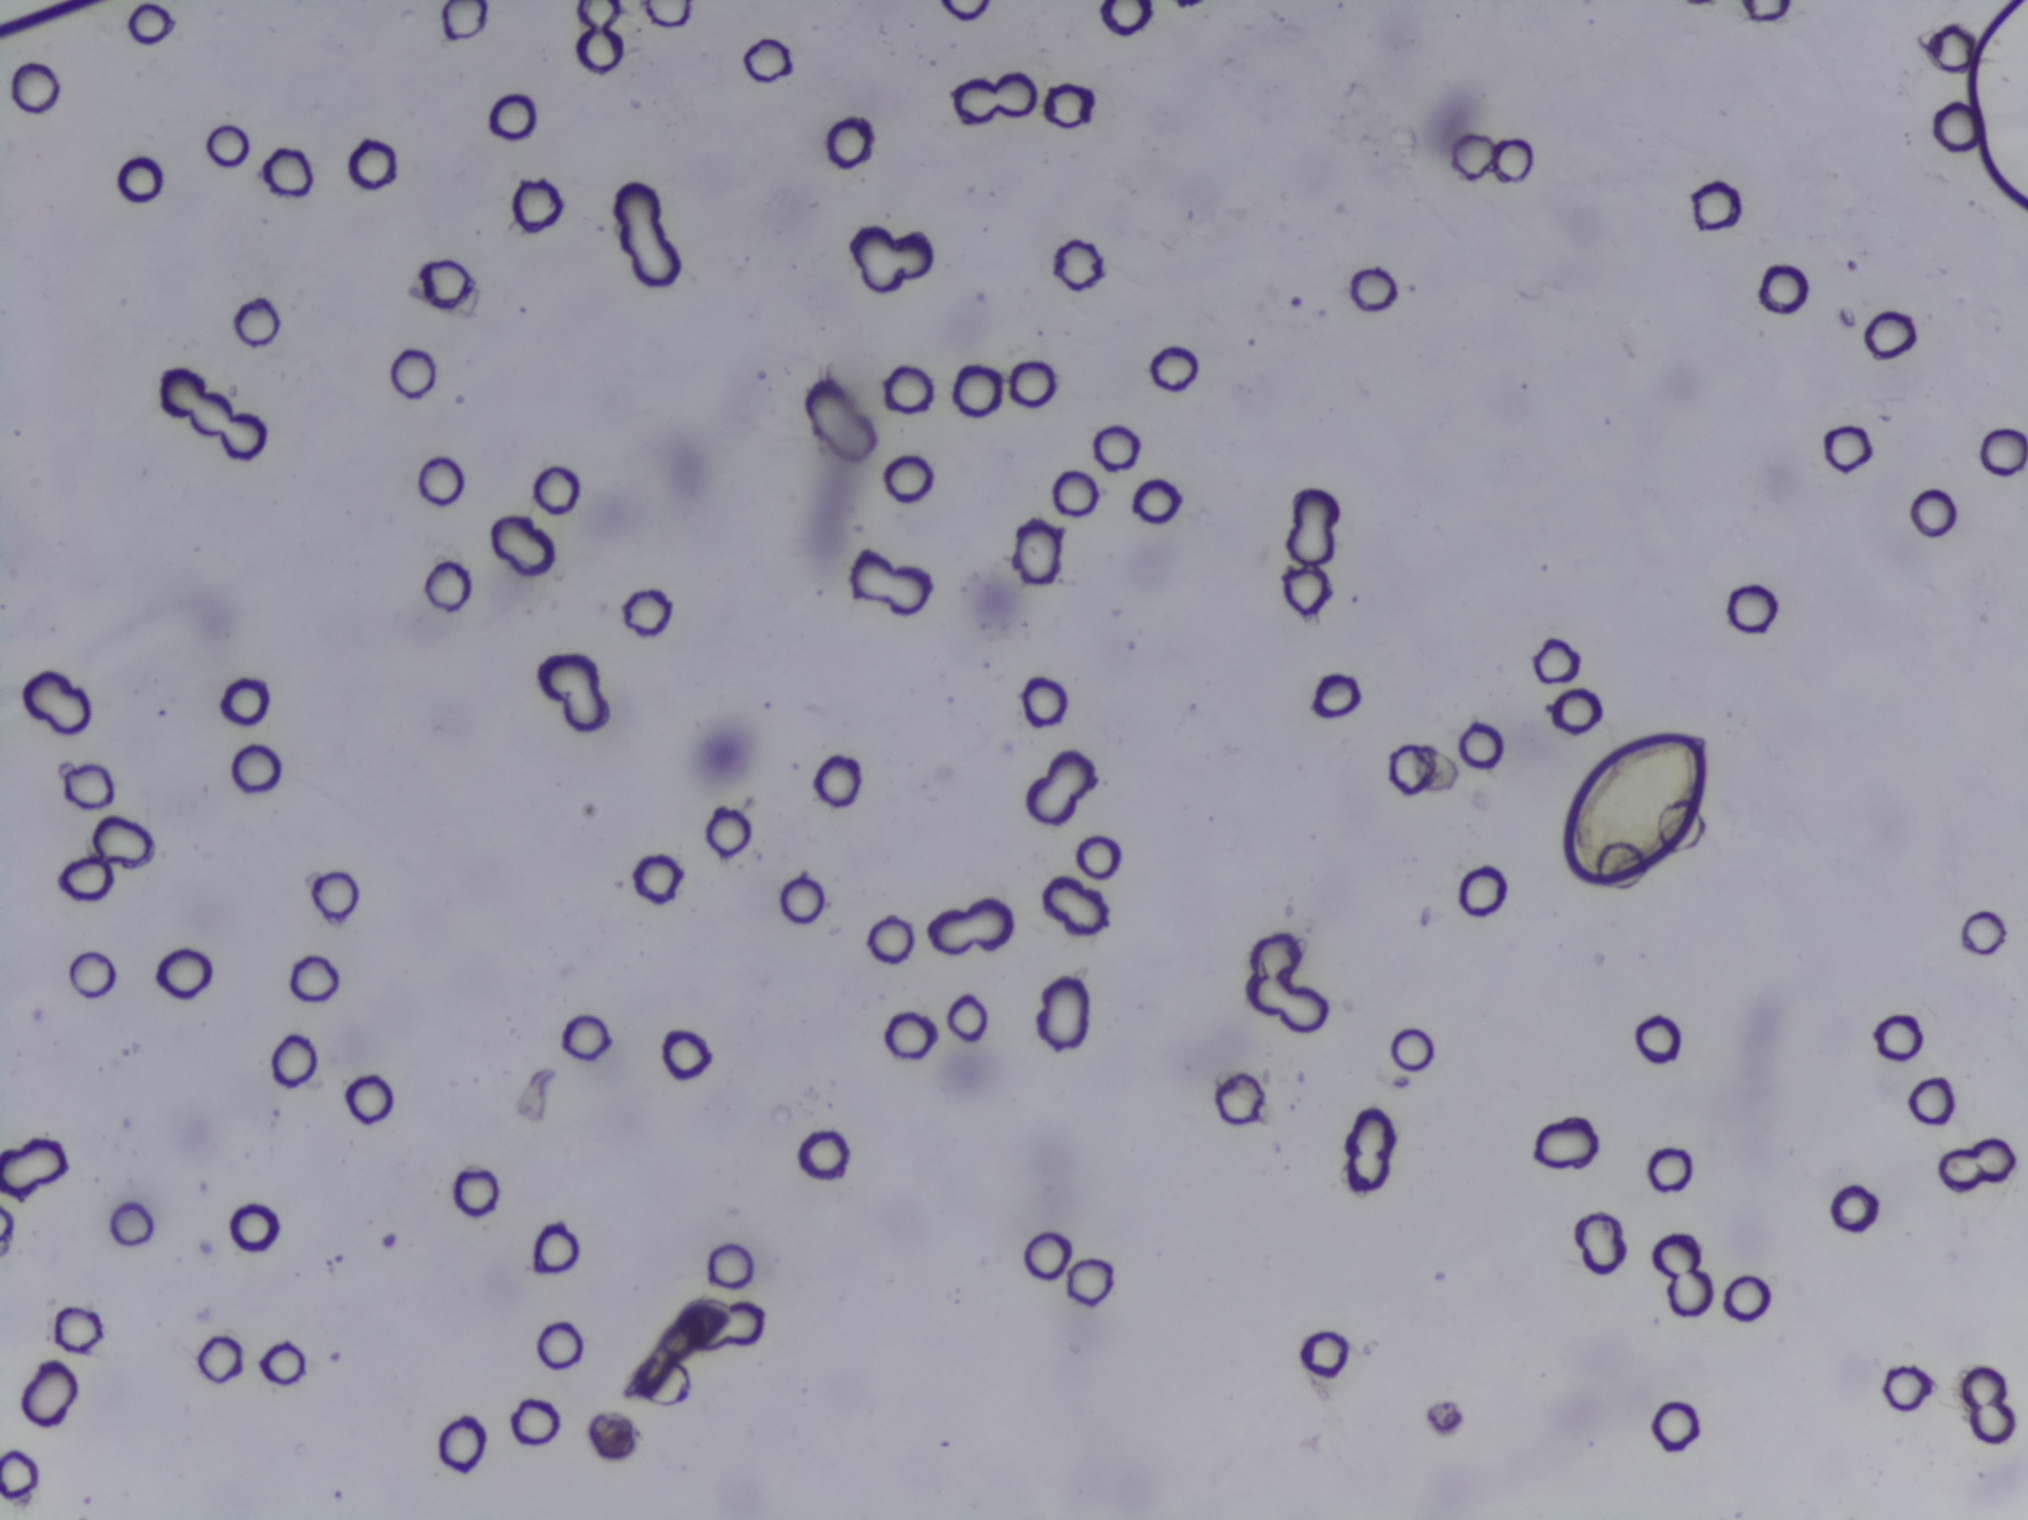
Photograph from an automated digital microscope: urine filter membrane, 4× objective. Field of view: about 1.5 mm wide and 1.1 mm high.
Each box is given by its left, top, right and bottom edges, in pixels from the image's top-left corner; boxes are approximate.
Areas outlined as Schistosoma eggs: (left=1560, top=725, right=1714, bottom=897). An outlined area can hold more than one egg.